One field of view of a urine filter membrane, 4× objective, 2028 × 1520 pixels. The field of view is about 1.5 mm × 1.1 mm.
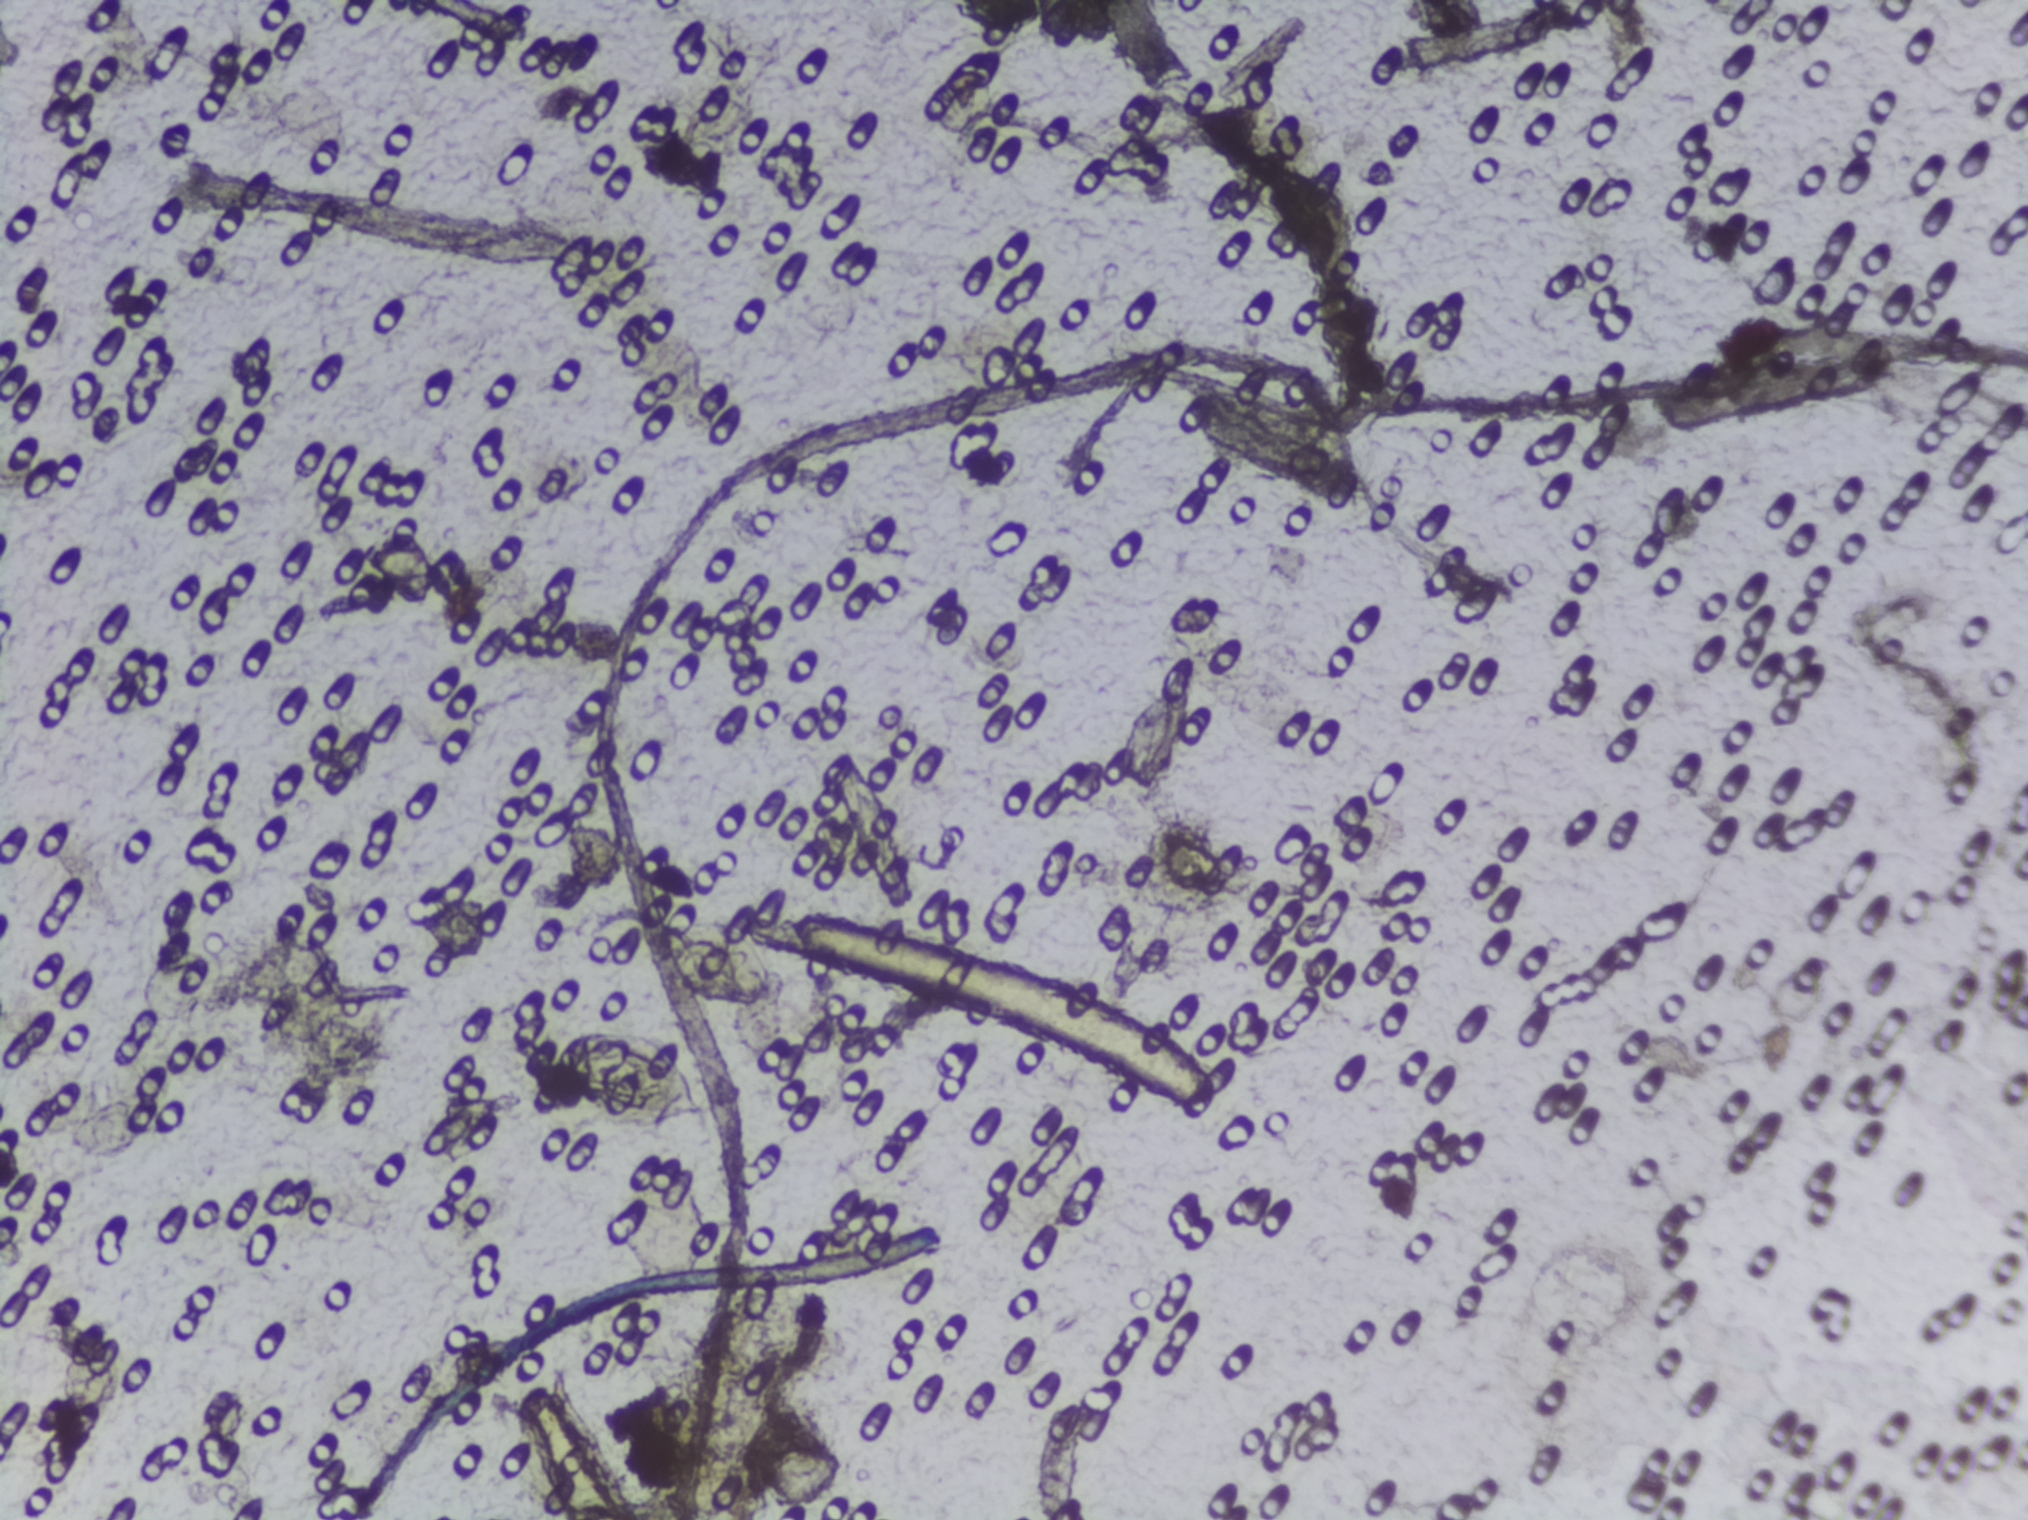
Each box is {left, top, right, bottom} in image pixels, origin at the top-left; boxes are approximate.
Schistosoma eggs are outlined in the expert annotation at {542, 1009, 707, 1129} and {663, 906, 784, 1012} (left to right). A single outlined area may contain several eggs.